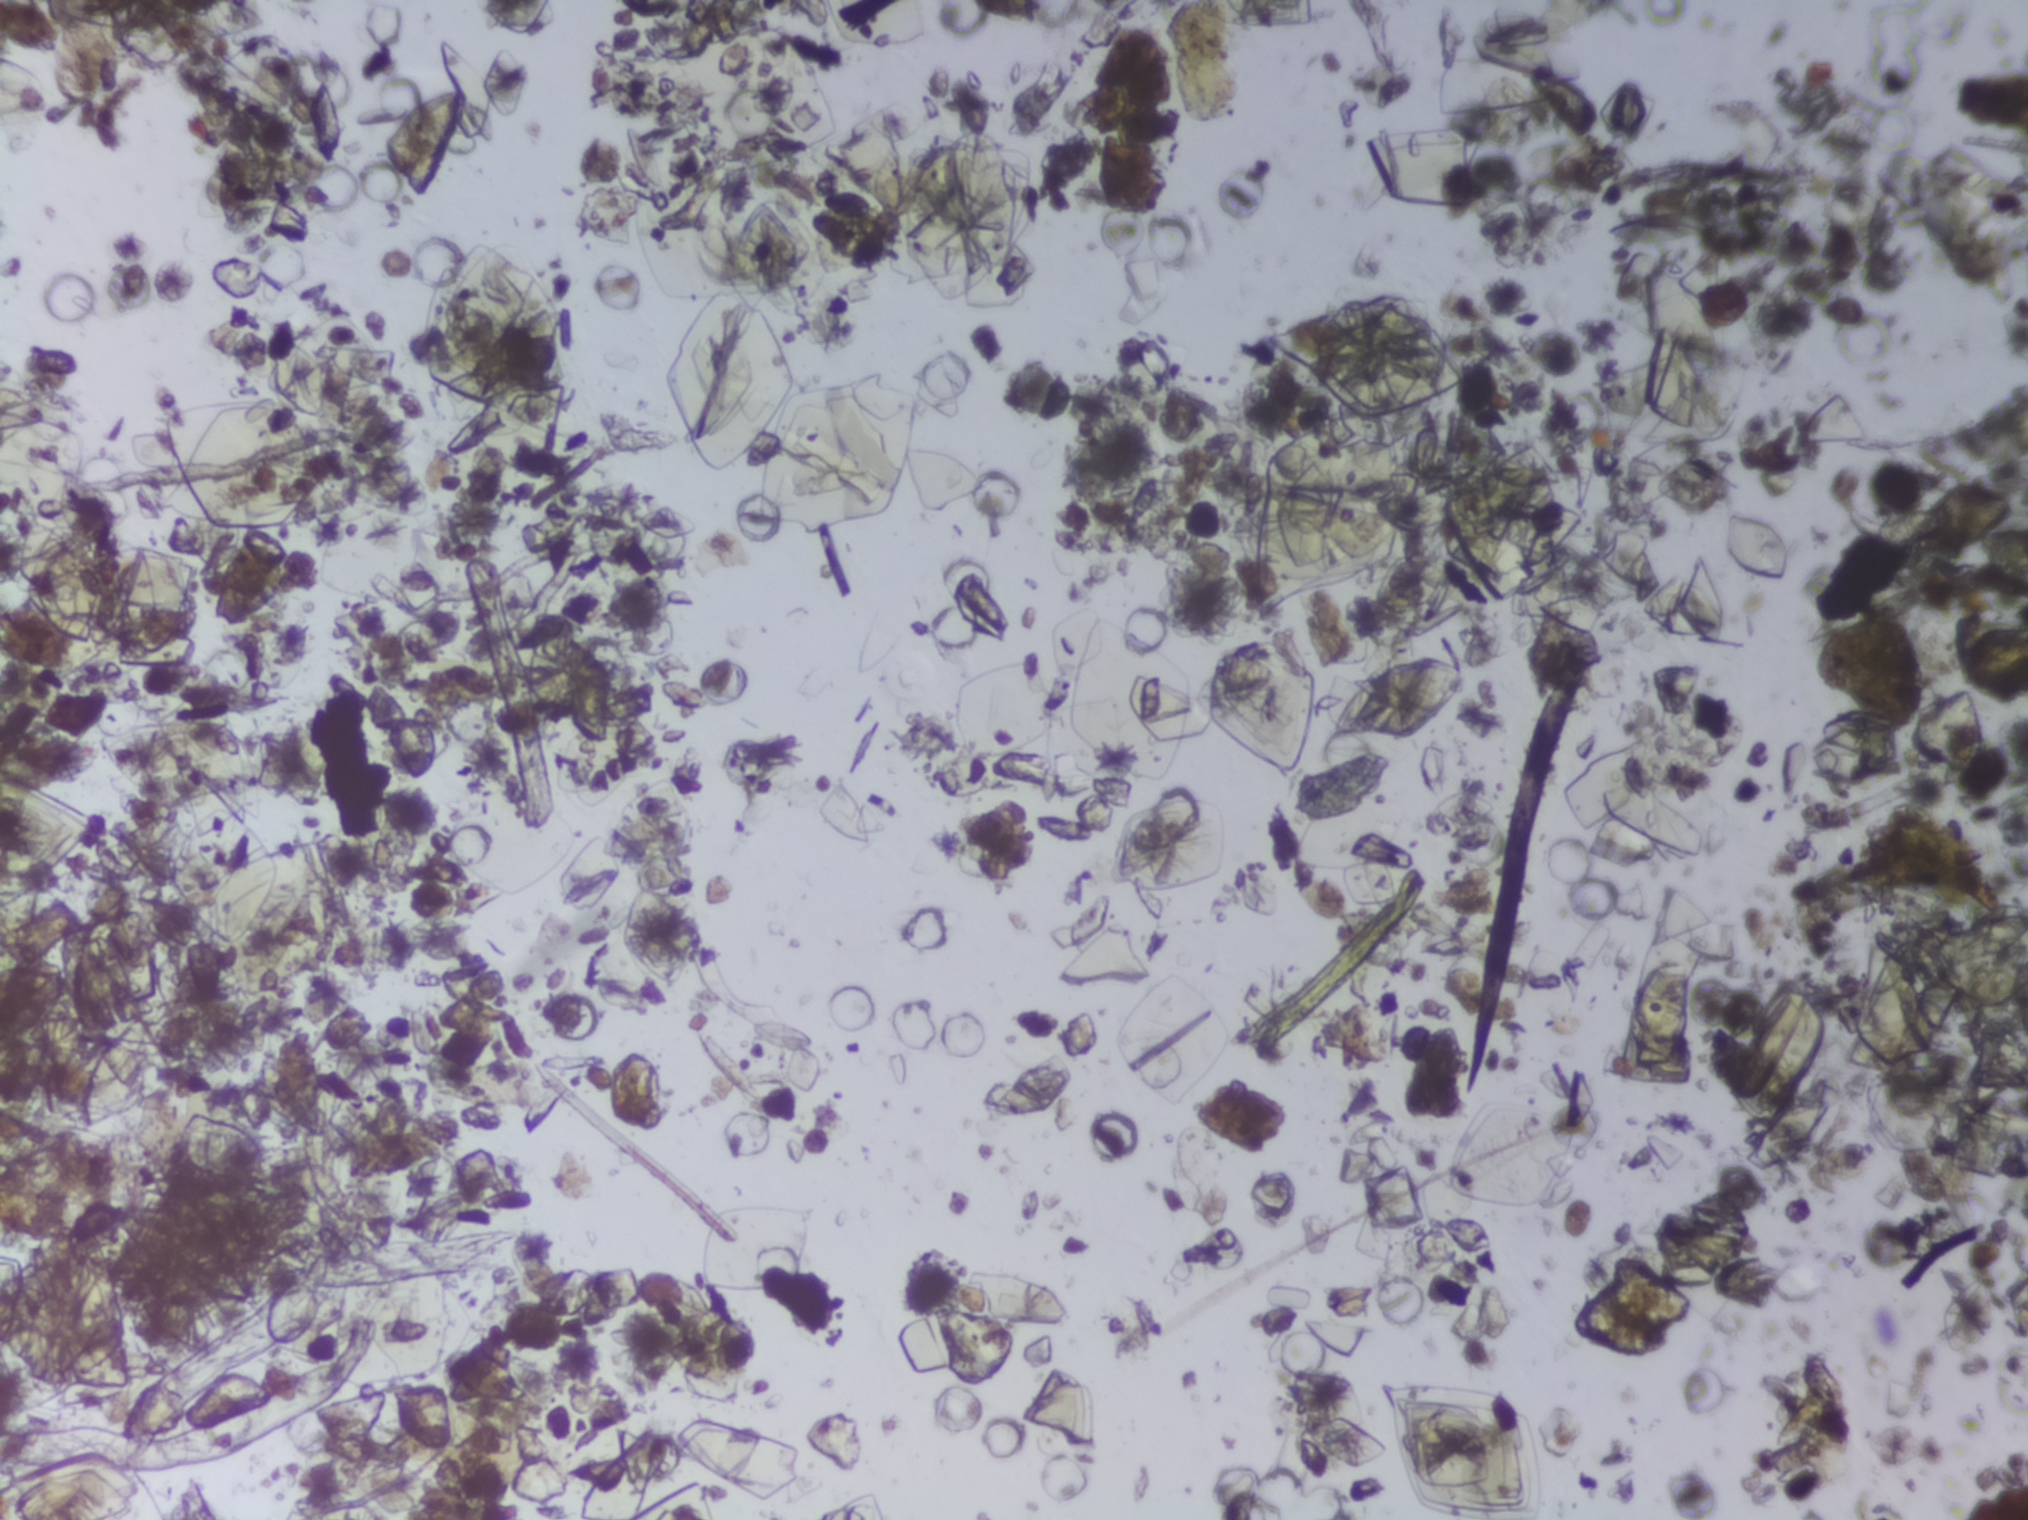
Microscope photograph (4× objective) of a membrane that a urine sample was filtered through.
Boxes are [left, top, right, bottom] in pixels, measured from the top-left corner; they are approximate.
The expert annotation marks no Schistosoma egg in this field of view.